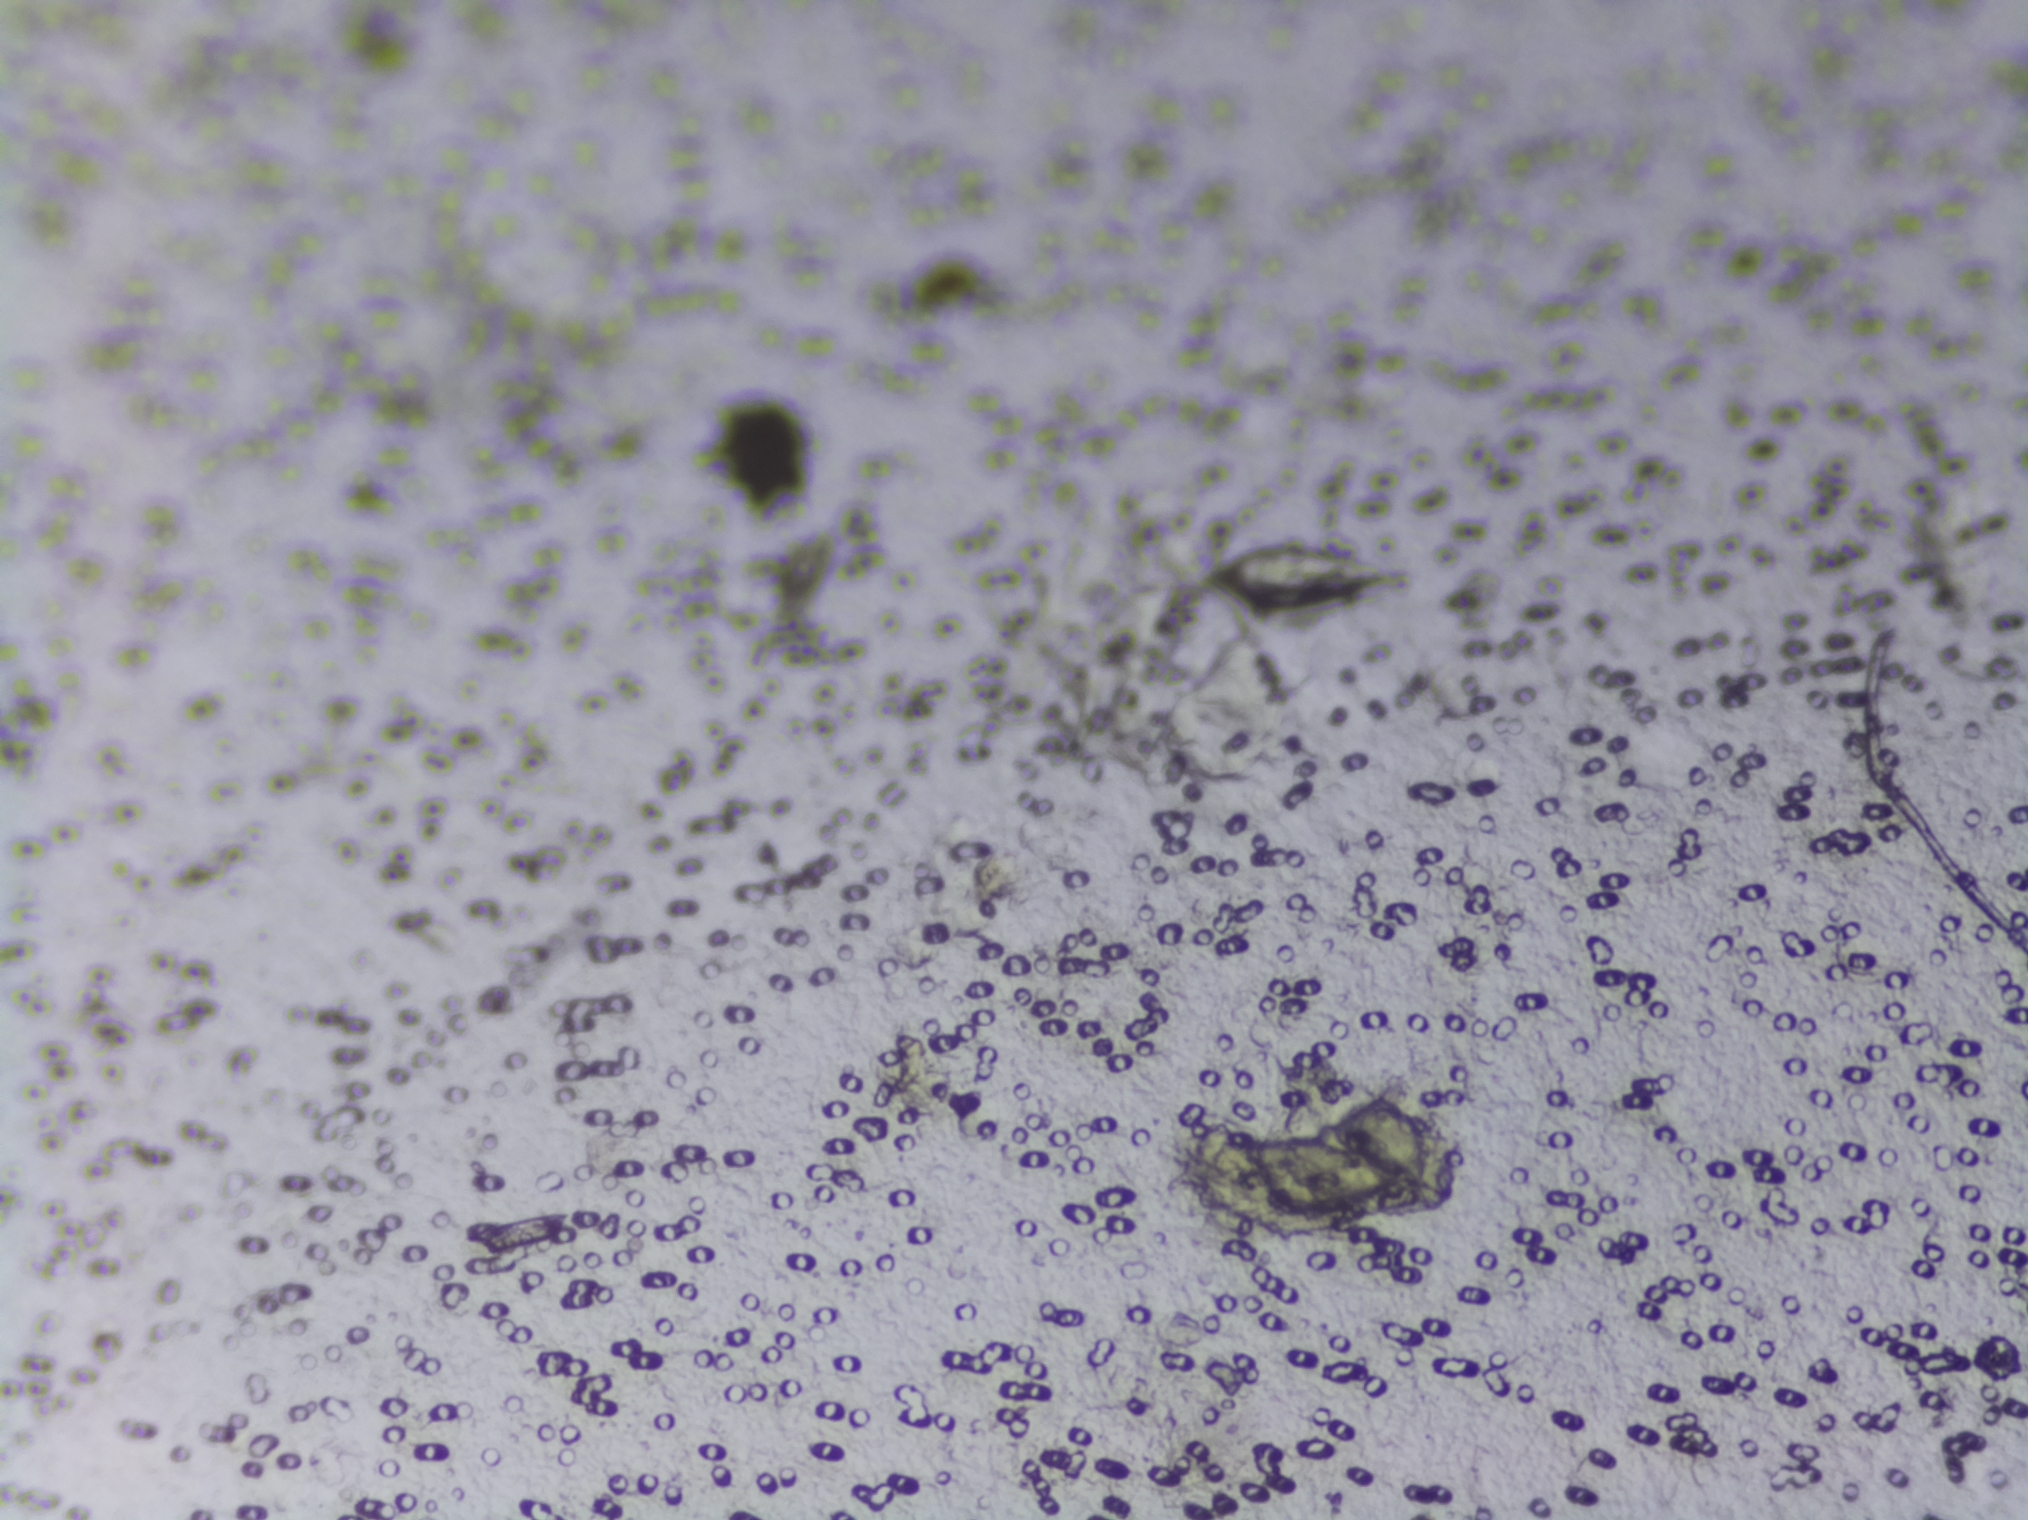
Photograph from an automated digital microscope: urine filter membrane, 4× objective. The field of view is about 1.5 mm × 1.1 mm.
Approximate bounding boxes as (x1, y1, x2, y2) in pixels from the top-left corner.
Schistosoma eggs are outlined in one area of this image: (1185, 534, 1401, 628). The marked pixels themselves, not the box around them, cover about 0.4% of the image. Eggs that touch can end up inside the same outlined area.